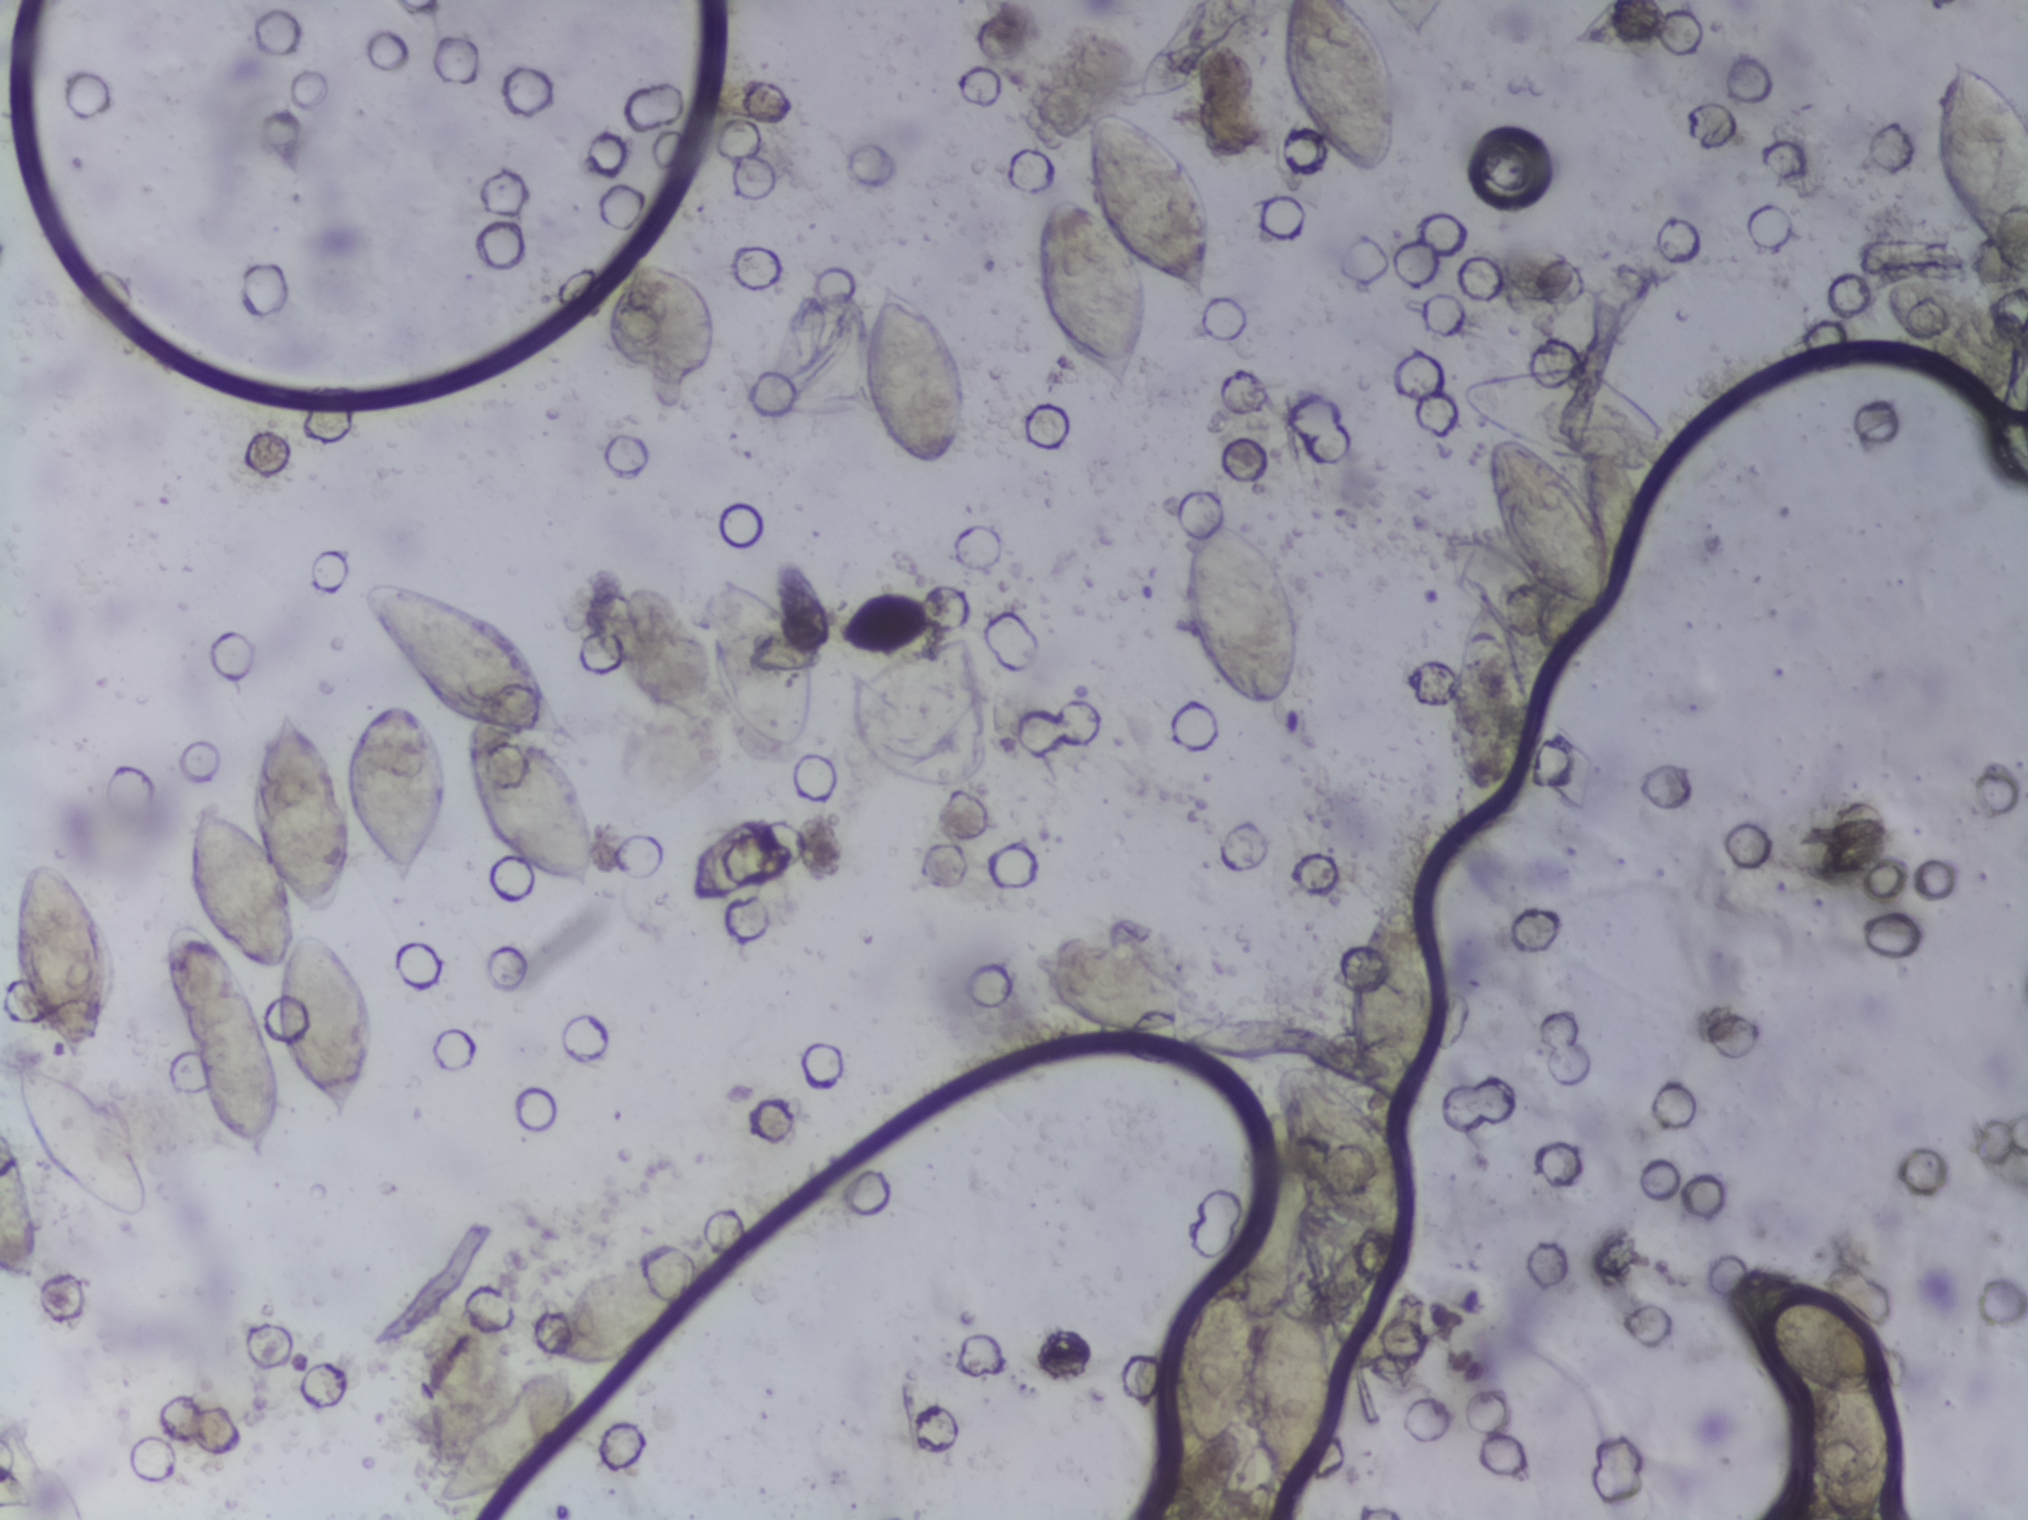
Urine filter membrane photographed through a 4× microscope objective.
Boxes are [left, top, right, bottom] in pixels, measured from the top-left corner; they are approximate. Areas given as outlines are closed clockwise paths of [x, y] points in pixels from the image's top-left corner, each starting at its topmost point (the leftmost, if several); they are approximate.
17 areas of this image are outlined as Schistosoma eggs, from left to right: box [0, 1127, 38, 1284] (reaching the left edge of the frame); box [9, 1061, 152, 1220]; box [10, 858, 112, 1068]; outline [392, 702], [427, 720], [451, 775], [451, 801], [433, 845], [412, 880], [398, 883], [352, 824], [337, 910], [314, 916], [291, 899], [296, 935], [322, 933], [336, 945], [372, 1004], [374, 1050], [346, 1125], [328, 1119], [316, 1090], [293, 1070], [278, 1042], [279, 974], [263, 973], [226, 949], [258, 998], [278, 1078], [278, 1115], [257, 1168], [207, 1114], [169, 986], [167, 936], [181, 925], [199, 924], [189, 890], [195, 804], [210, 802], [249, 824], [250, 772], [287, 708], [323, 737], [340, 760], [345, 785], [349, 747], [360, 725] (a cluster of eggs); outline [379, 578], [438, 588], [515, 631], [581, 739], [579, 748], [553, 747], [581, 779], [594, 812], [594, 891], [580, 895], [566, 883], [529, 873], [475, 820], [468, 725], [447, 715], [415, 680], [367, 614], [362, 590]; outline [698, 1233], [713, 1237], [702, 1294], [657, 1351], [629, 1369], [572, 1374], [575, 1407], [522, 1485], [466, 1509], [430, 1513], [424, 1496], [442, 1454], [486, 1400], [549, 1366], [542, 1362], [542, 1343], [552, 1315], [586, 1271], [648, 1241]; box [706, 575, 815, 754]; box [858, 279, 967, 474]; box [1024, 930, 1213, 1037]; box [1032, 106, 1213, 400]; outline [1305, 1052], [1306, 1064], [1319, 1062], [1364, 1095], [1407, 1144], [1423, 1229], [1421, 1251], [1396, 1265], [1335, 1327], [1331, 1451], [1317, 1473], [1317, 1493], [1286, 1499], [1256, 1465], [1245, 1425], [1219, 1451], [1194, 1447], [1178, 1425], [1170, 1390], [1172, 1346], [1200, 1296], [1224, 1275], [1236, 1245], [1248, 1201], [1248, 1123], [1270, 1105], [1276, 1070] (a cluster of eggs); box [1178, 503, 1305, 712]; box [1280, 0, 1401, 178] (reaching the top edge of the frame); box [1344, 893, 1443, 1106]; box [1440, 355, 1683, 815] (a cluster of eggs); box [1722, 1267, 1908, 1519] (reaching the bottom edge of the frame); box [1936, 55, 2027, 282] (reaching the right edge of the frame). An outlined area can hold more than one egg. Any one outlined egg may, rarely, be S. mansoni rather than S. haematobium.